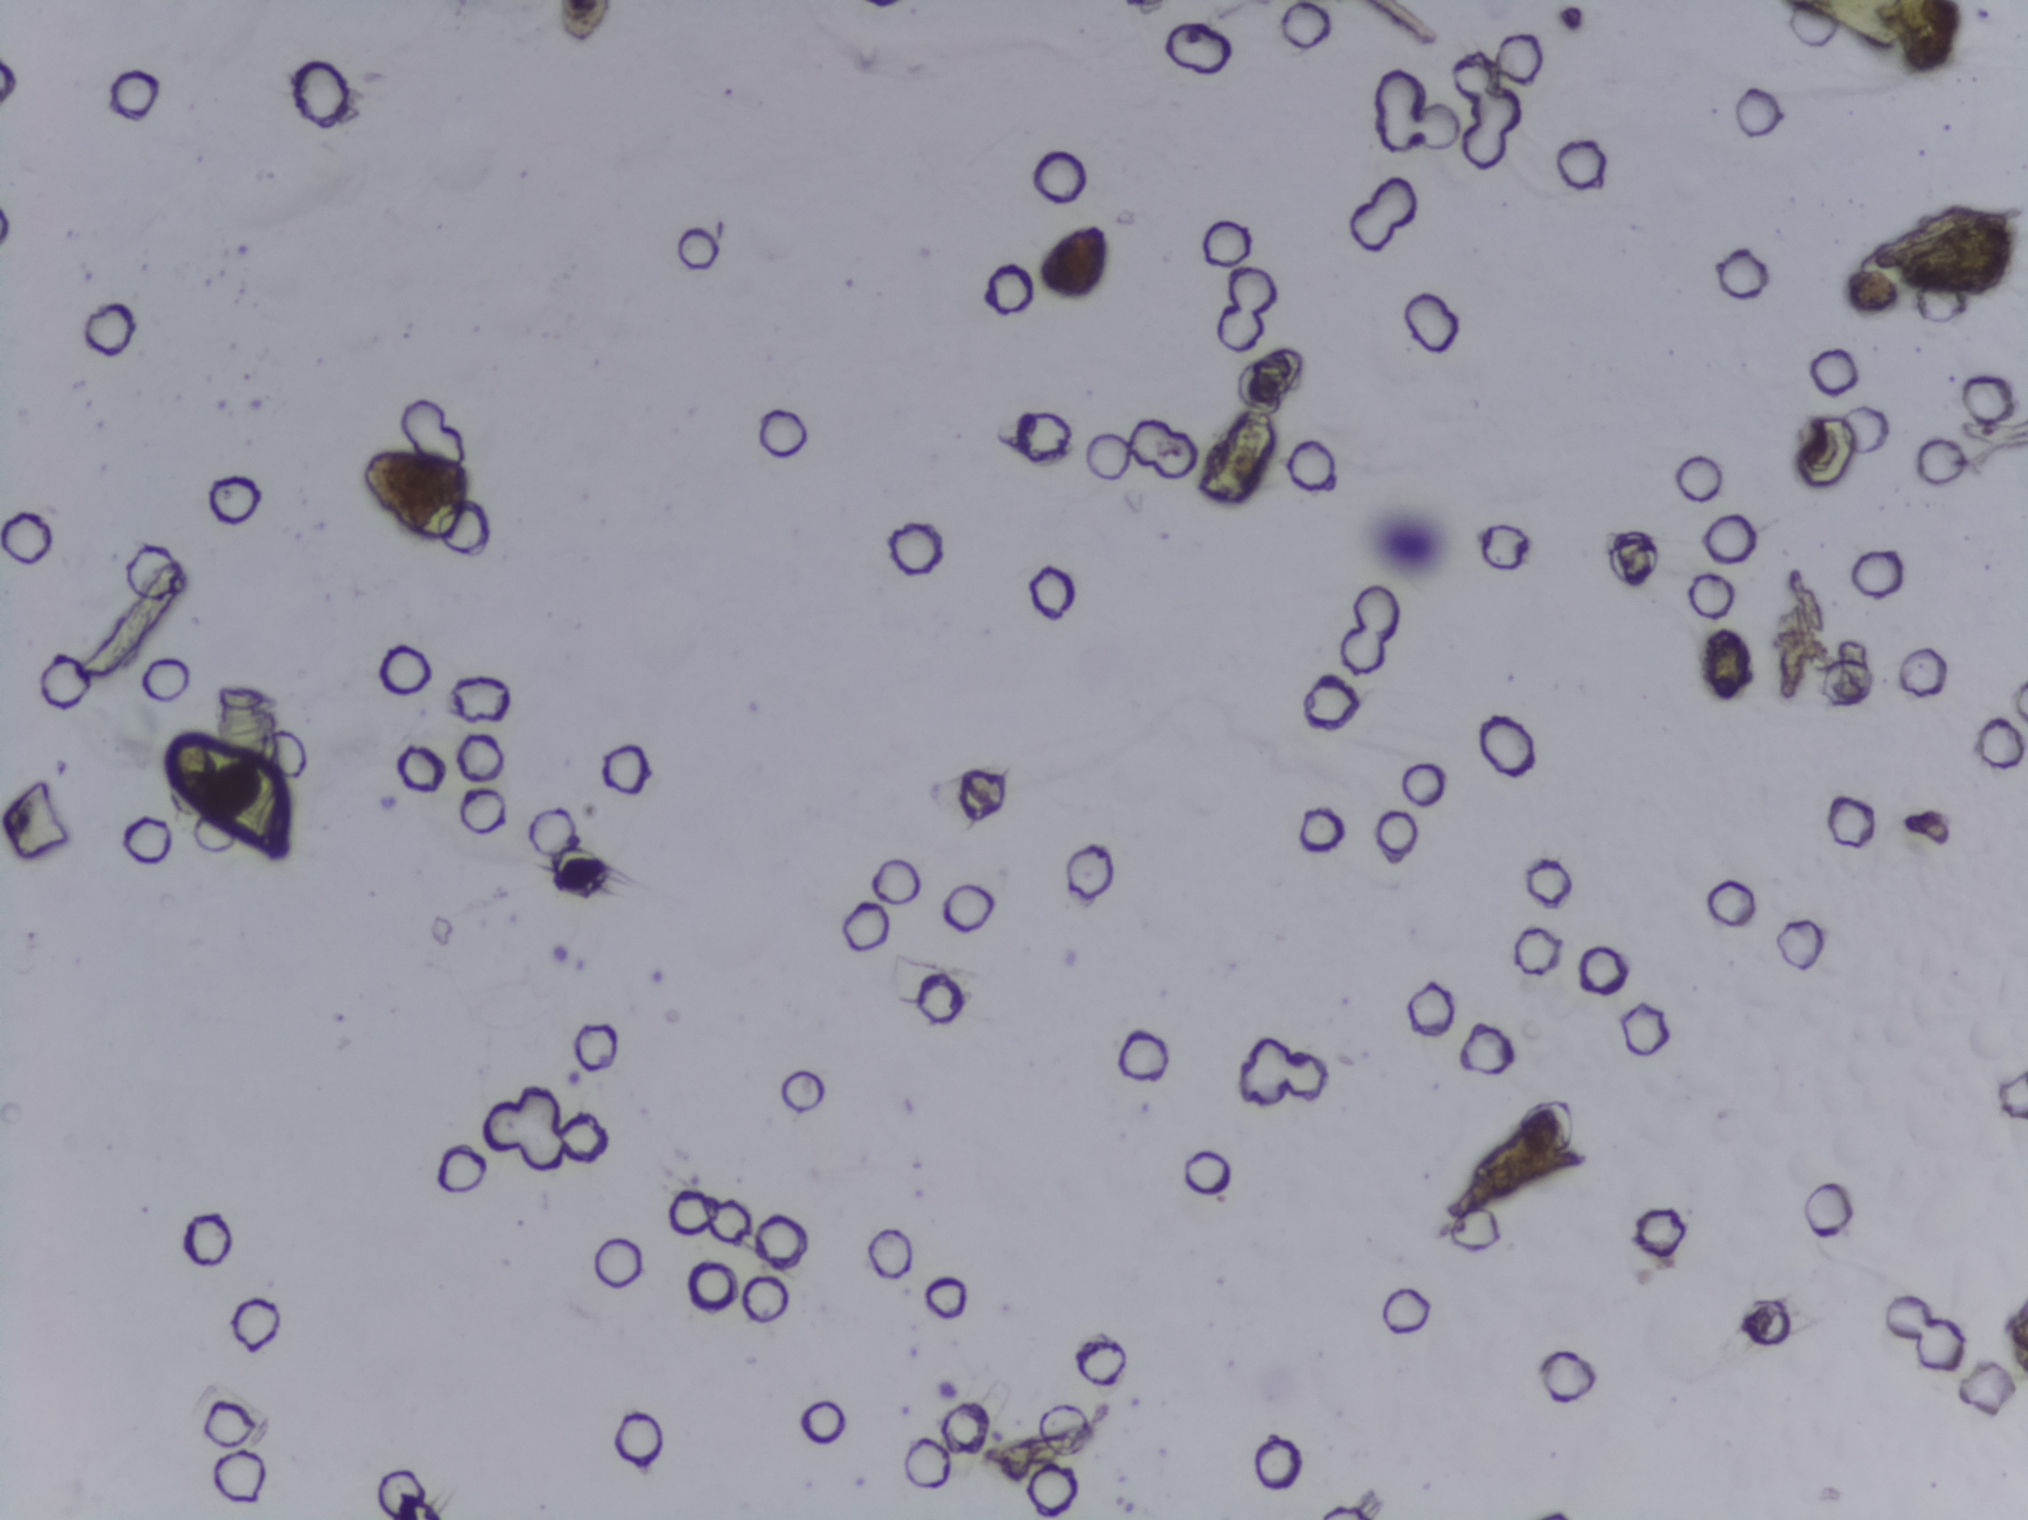
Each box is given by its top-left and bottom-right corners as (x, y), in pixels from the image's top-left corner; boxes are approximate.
Schistosoma eggs: none outlined.
Urine filtration membrane under a 4× objective, photographed by an automated digital microscope.